Photograph from an automated digital microscope: urine filter membrane, 4× objective.
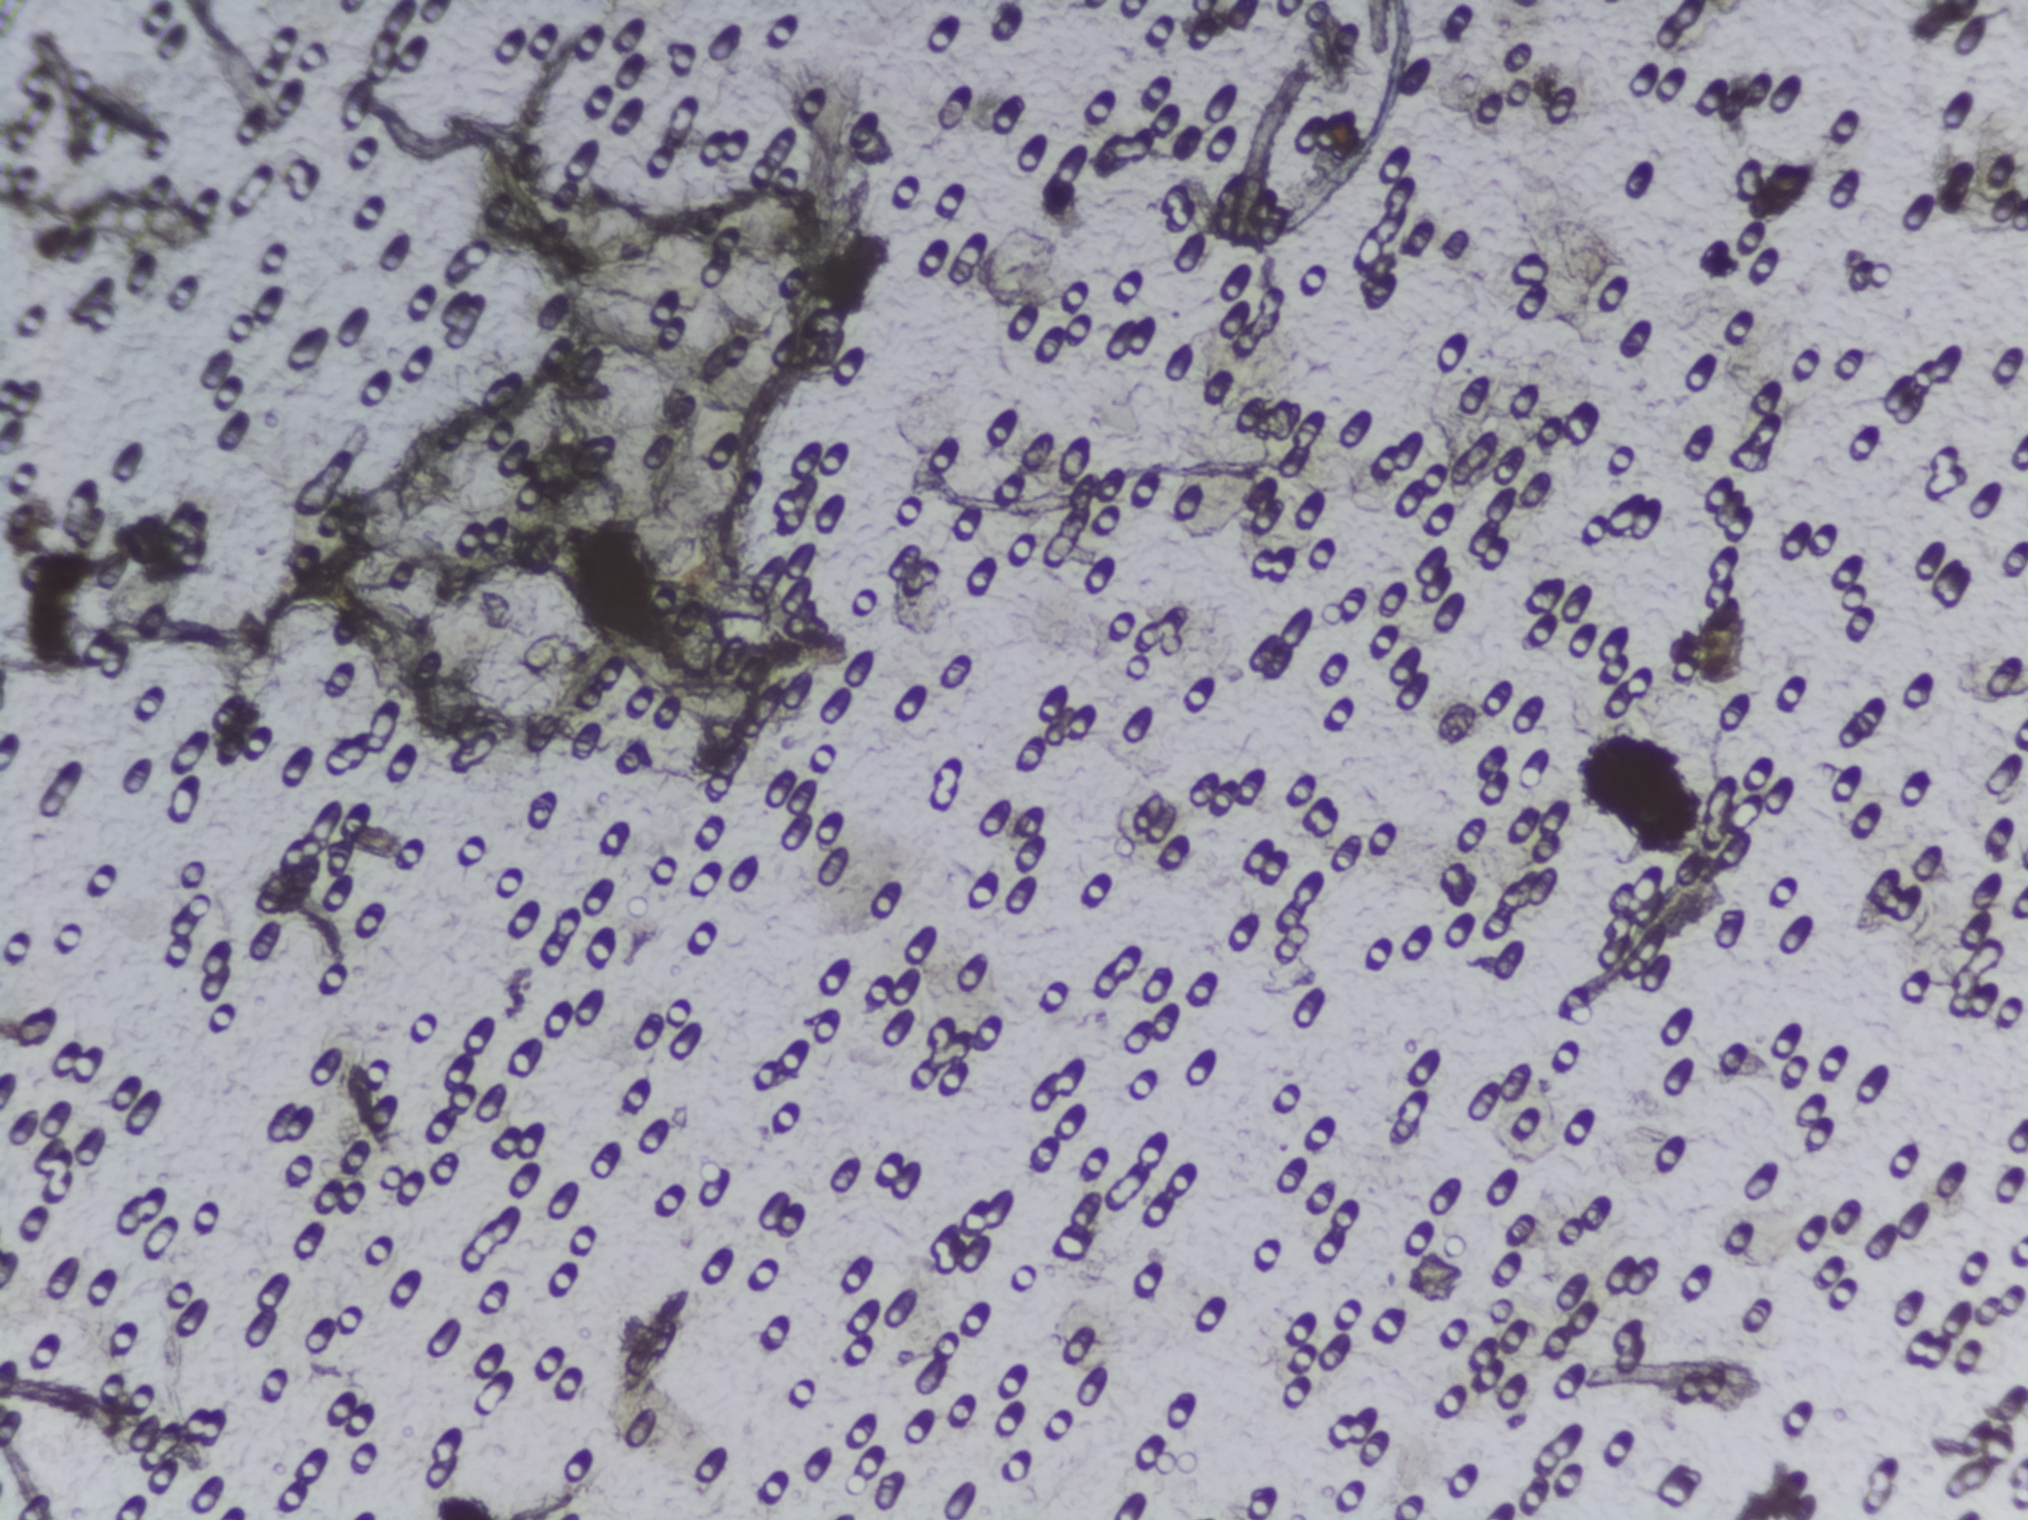
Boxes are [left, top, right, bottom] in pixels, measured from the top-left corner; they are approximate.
No area of this image was outlined as a Schistosoma egg.